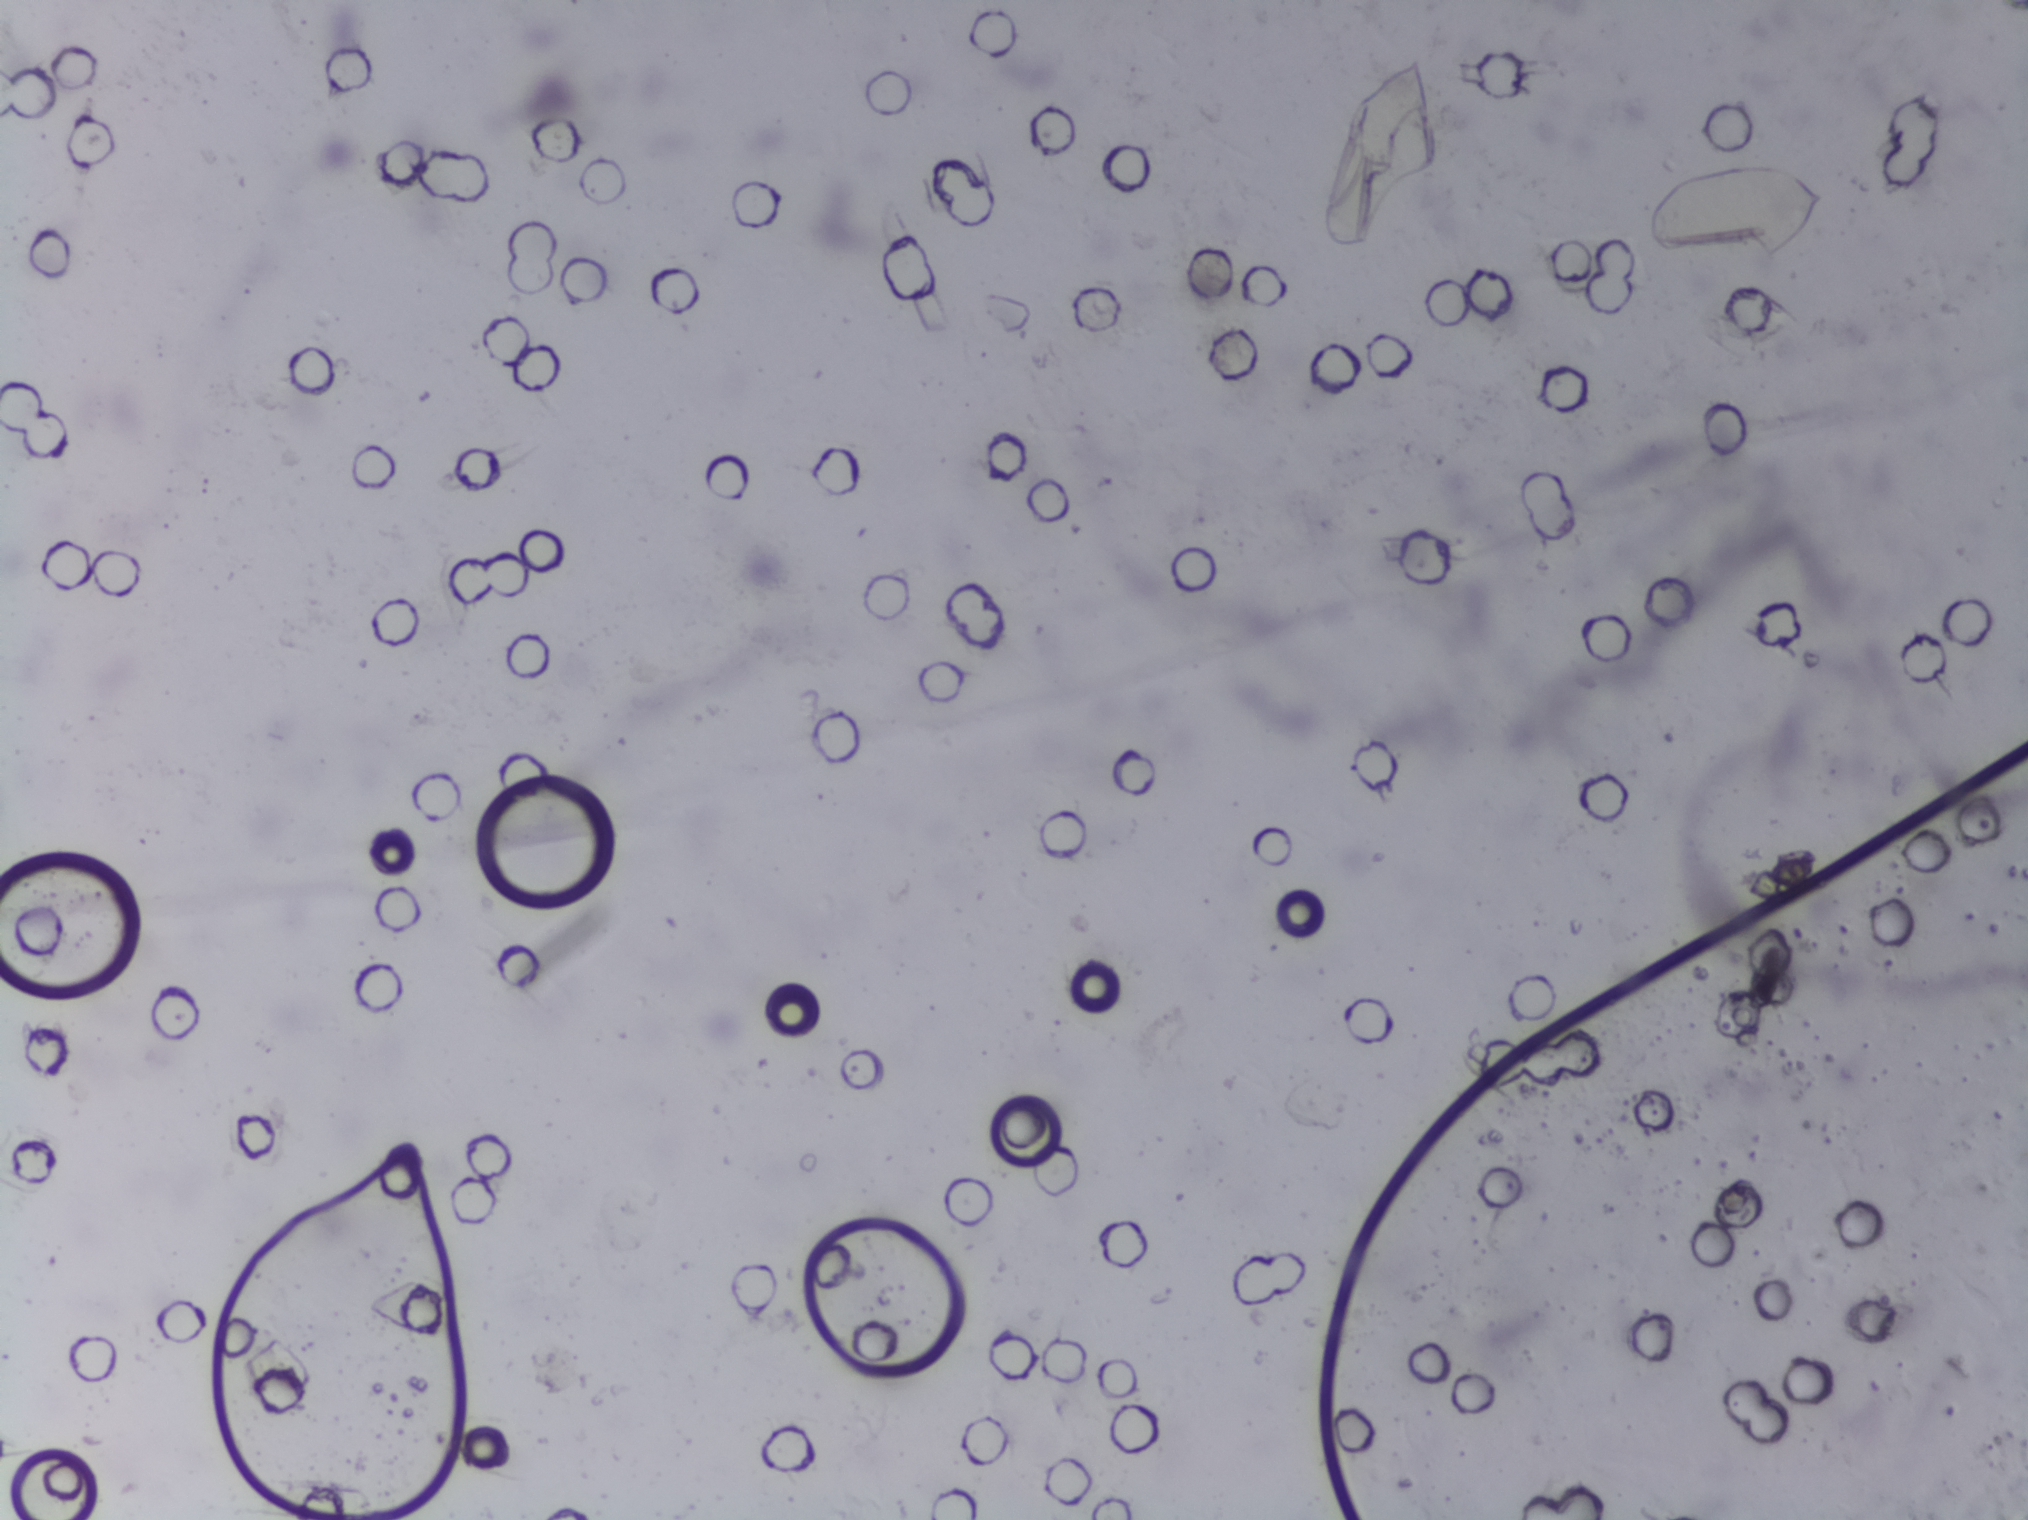
Urine filter membrane photographed through a 4× microscope objective.
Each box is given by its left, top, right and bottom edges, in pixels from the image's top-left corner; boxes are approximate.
Schistosoma eggs are outlined in two areas of this image, listed from left to right: (left=1318, top=55, right=1439, bottom=247) and (left=1645, top=157, right=1829, bottom=257). The marked pixels themselves, not the boxes around them, cover about 0.9% of the image. An outlined area can hold more than one egg.